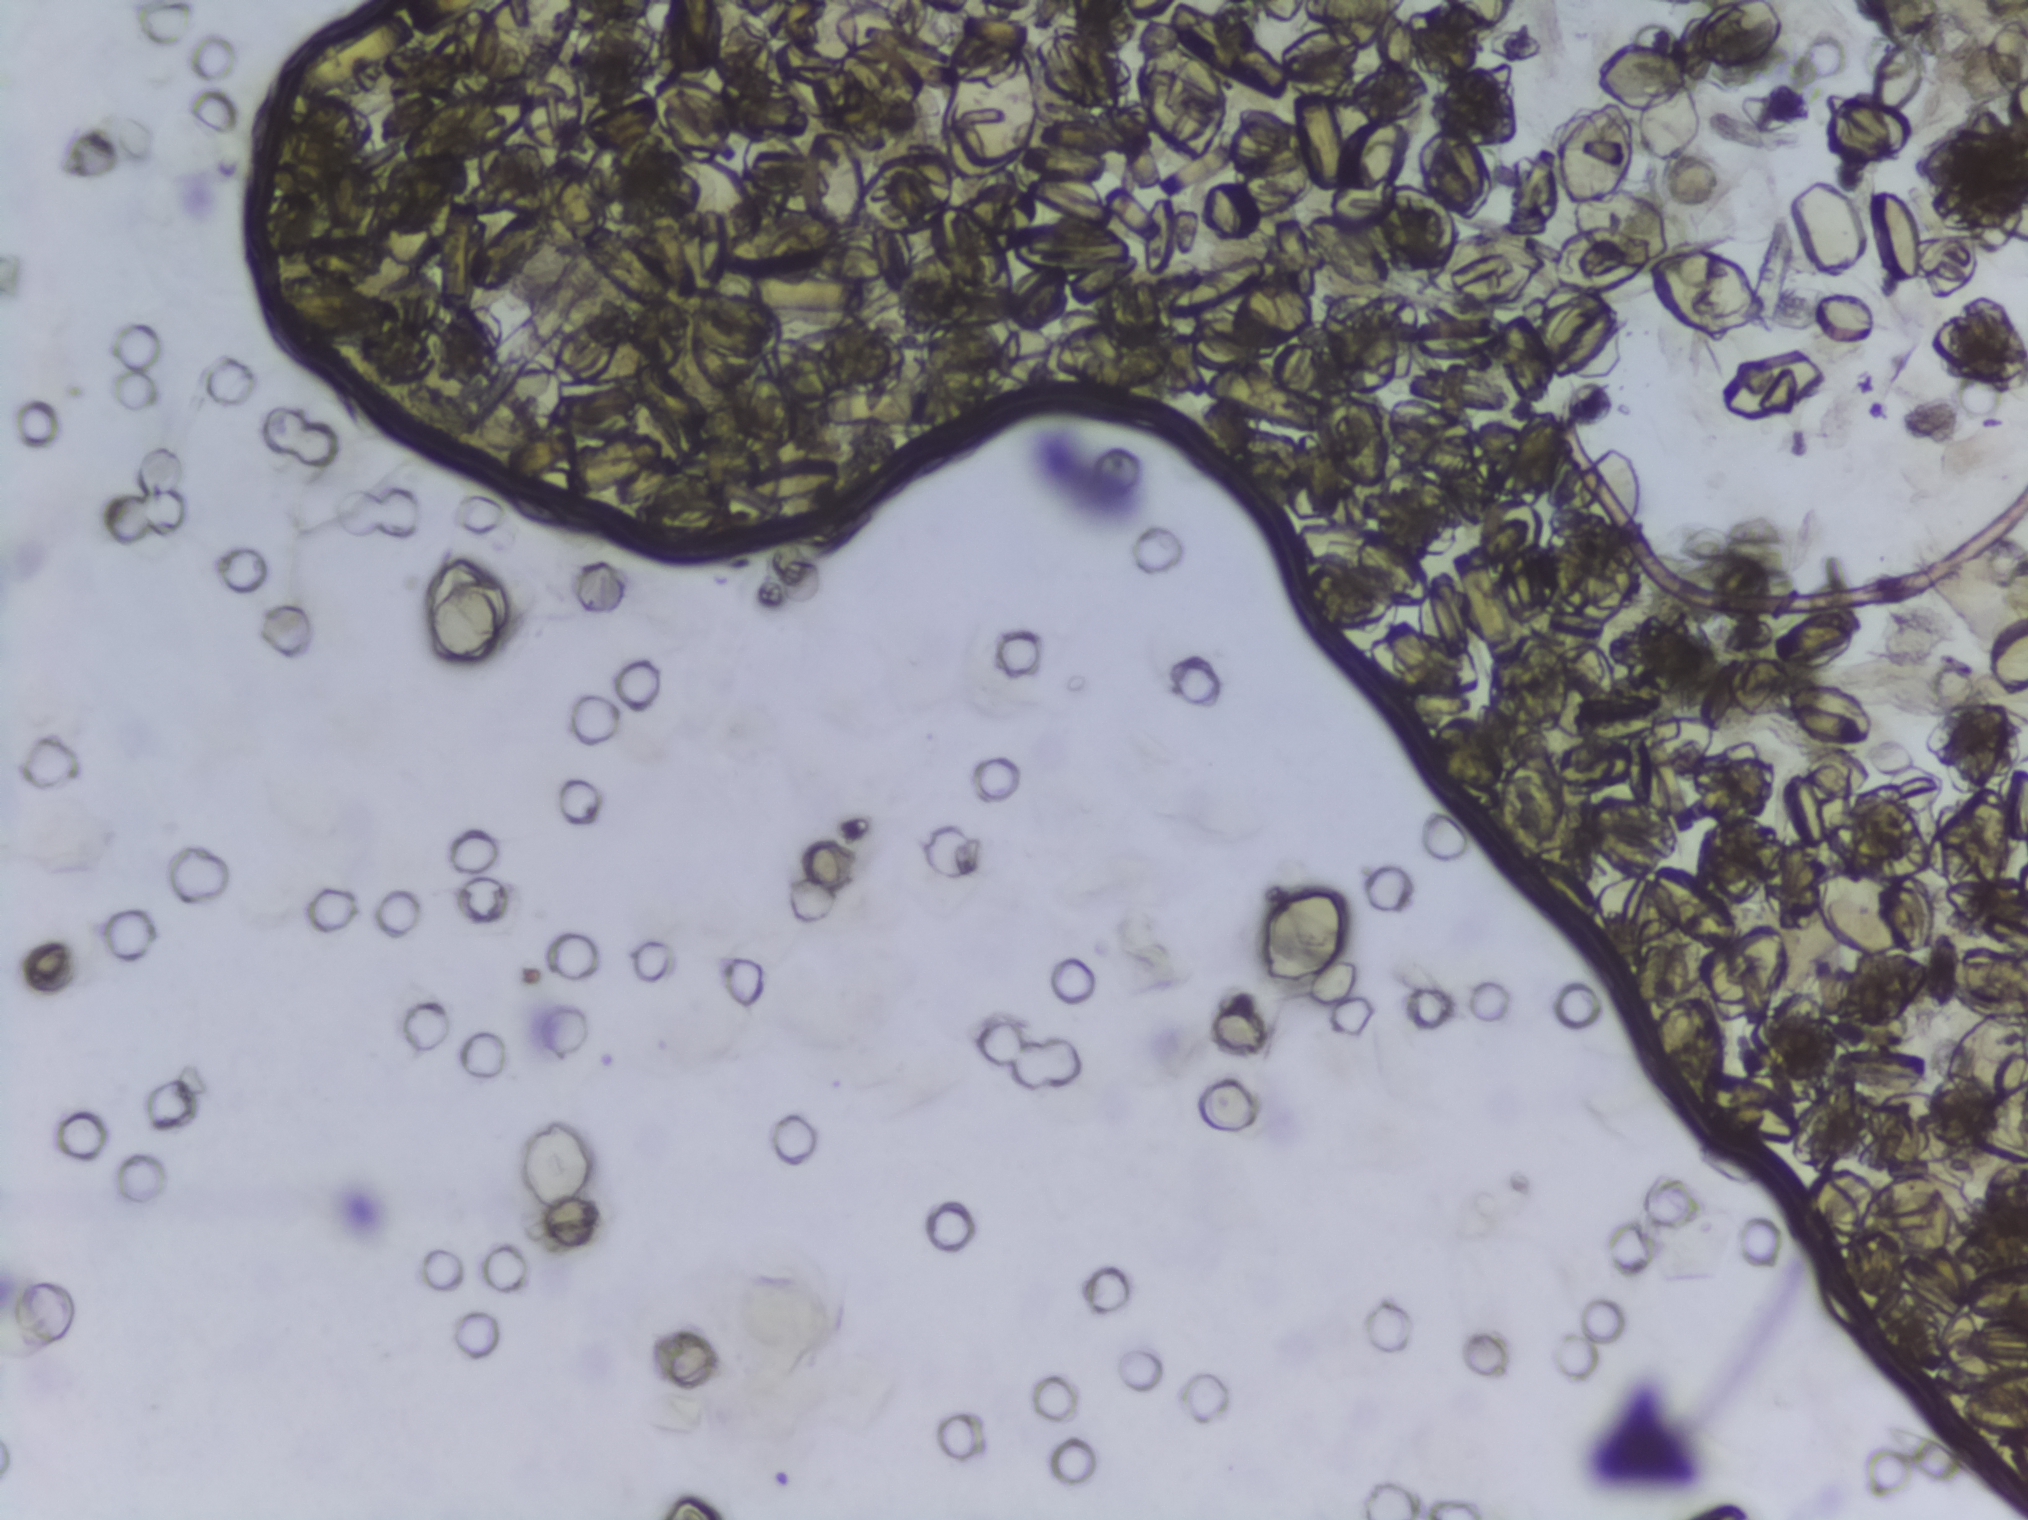
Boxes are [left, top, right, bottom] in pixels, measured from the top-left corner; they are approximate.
Schistosoma eggs: none outlined.
Photomicrograph of a urine filtration membrane, 4× objective.